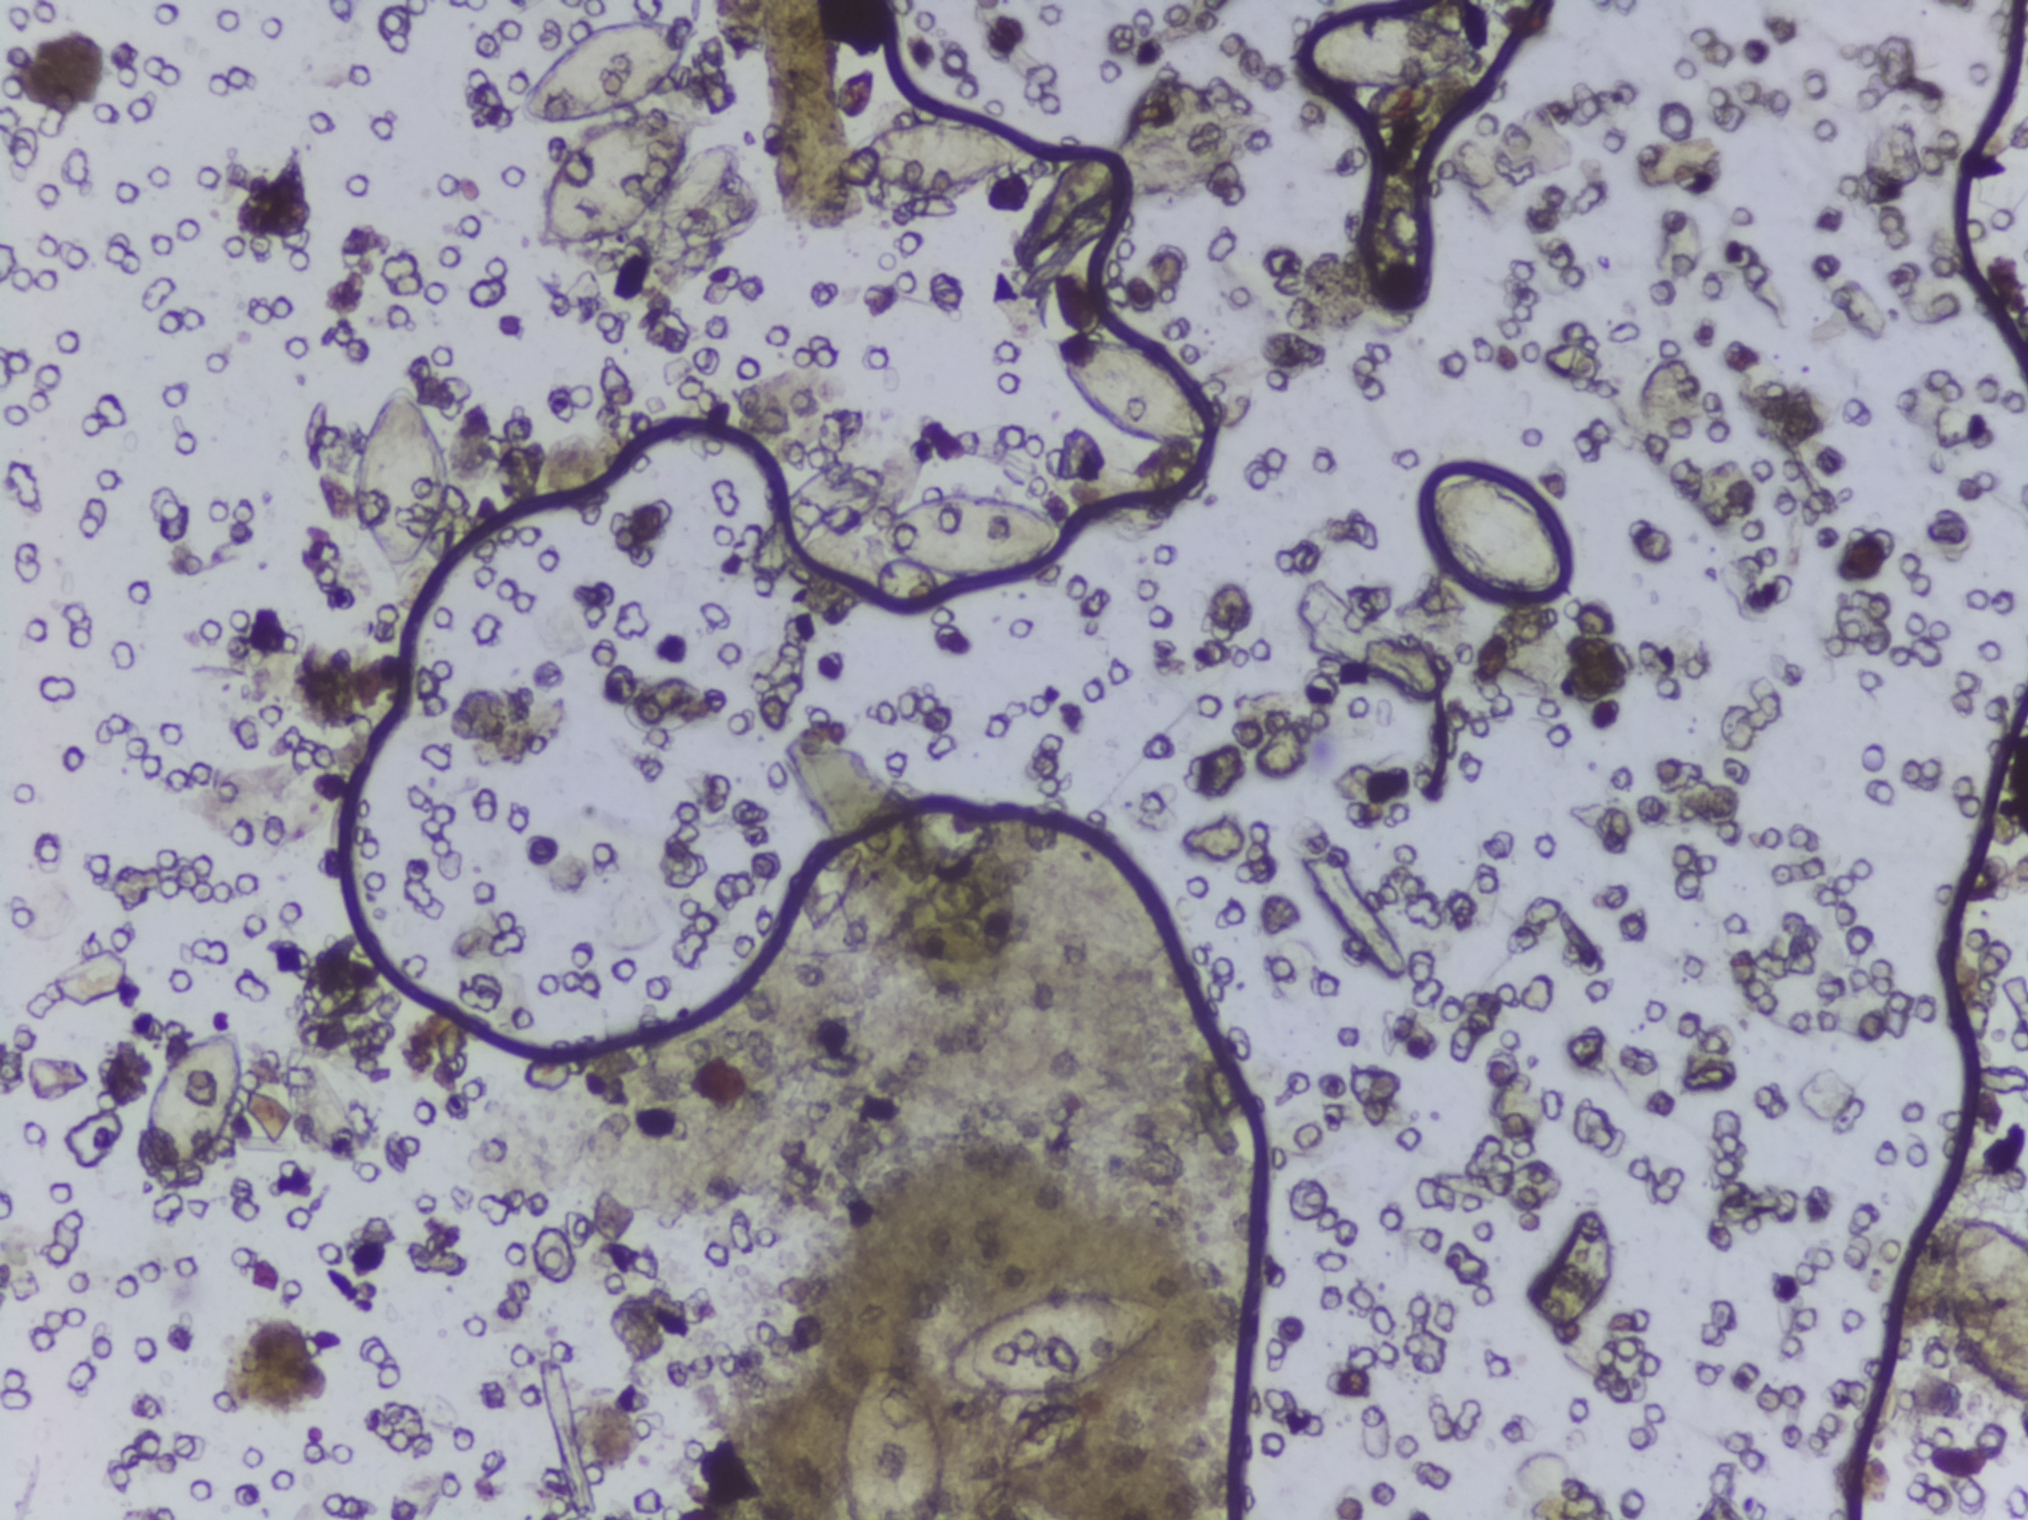
Urine filtration membrane under a 4× objective, photographed by an automated digital microscope. The field of view is about 1.5 mm × 1.1 mm.
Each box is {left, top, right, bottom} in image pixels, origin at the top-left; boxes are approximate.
Outlined Schistosoma egg areas, left to right:
1. {143, 1025, 245, 1189}
2. {348, 379, 457, 592}
3. {511, 16, 743, 248}
4. {837, 1353, 940, 1519} (reaching the bottom edge of the frame)
5. {852, 110, 1041, 201}
6. {862, 486, 1075, 586}
7. {934, 1289, 1168, 1399}
8. {1048, 335, 1222, 449}
9. {1284, 9, 1481, 98}
10. {1422, 467, 1579, 604}
11. {1936, 1209, 2027, 1399} (reaching the right edge of the frame)
The marked pixels themselves, not the boxes around them, cover about 5.6% of the image. An outlined area can hold more than one egg.